Urine filtration membrane under a 4× objective, photographed by an automated digital microscope.
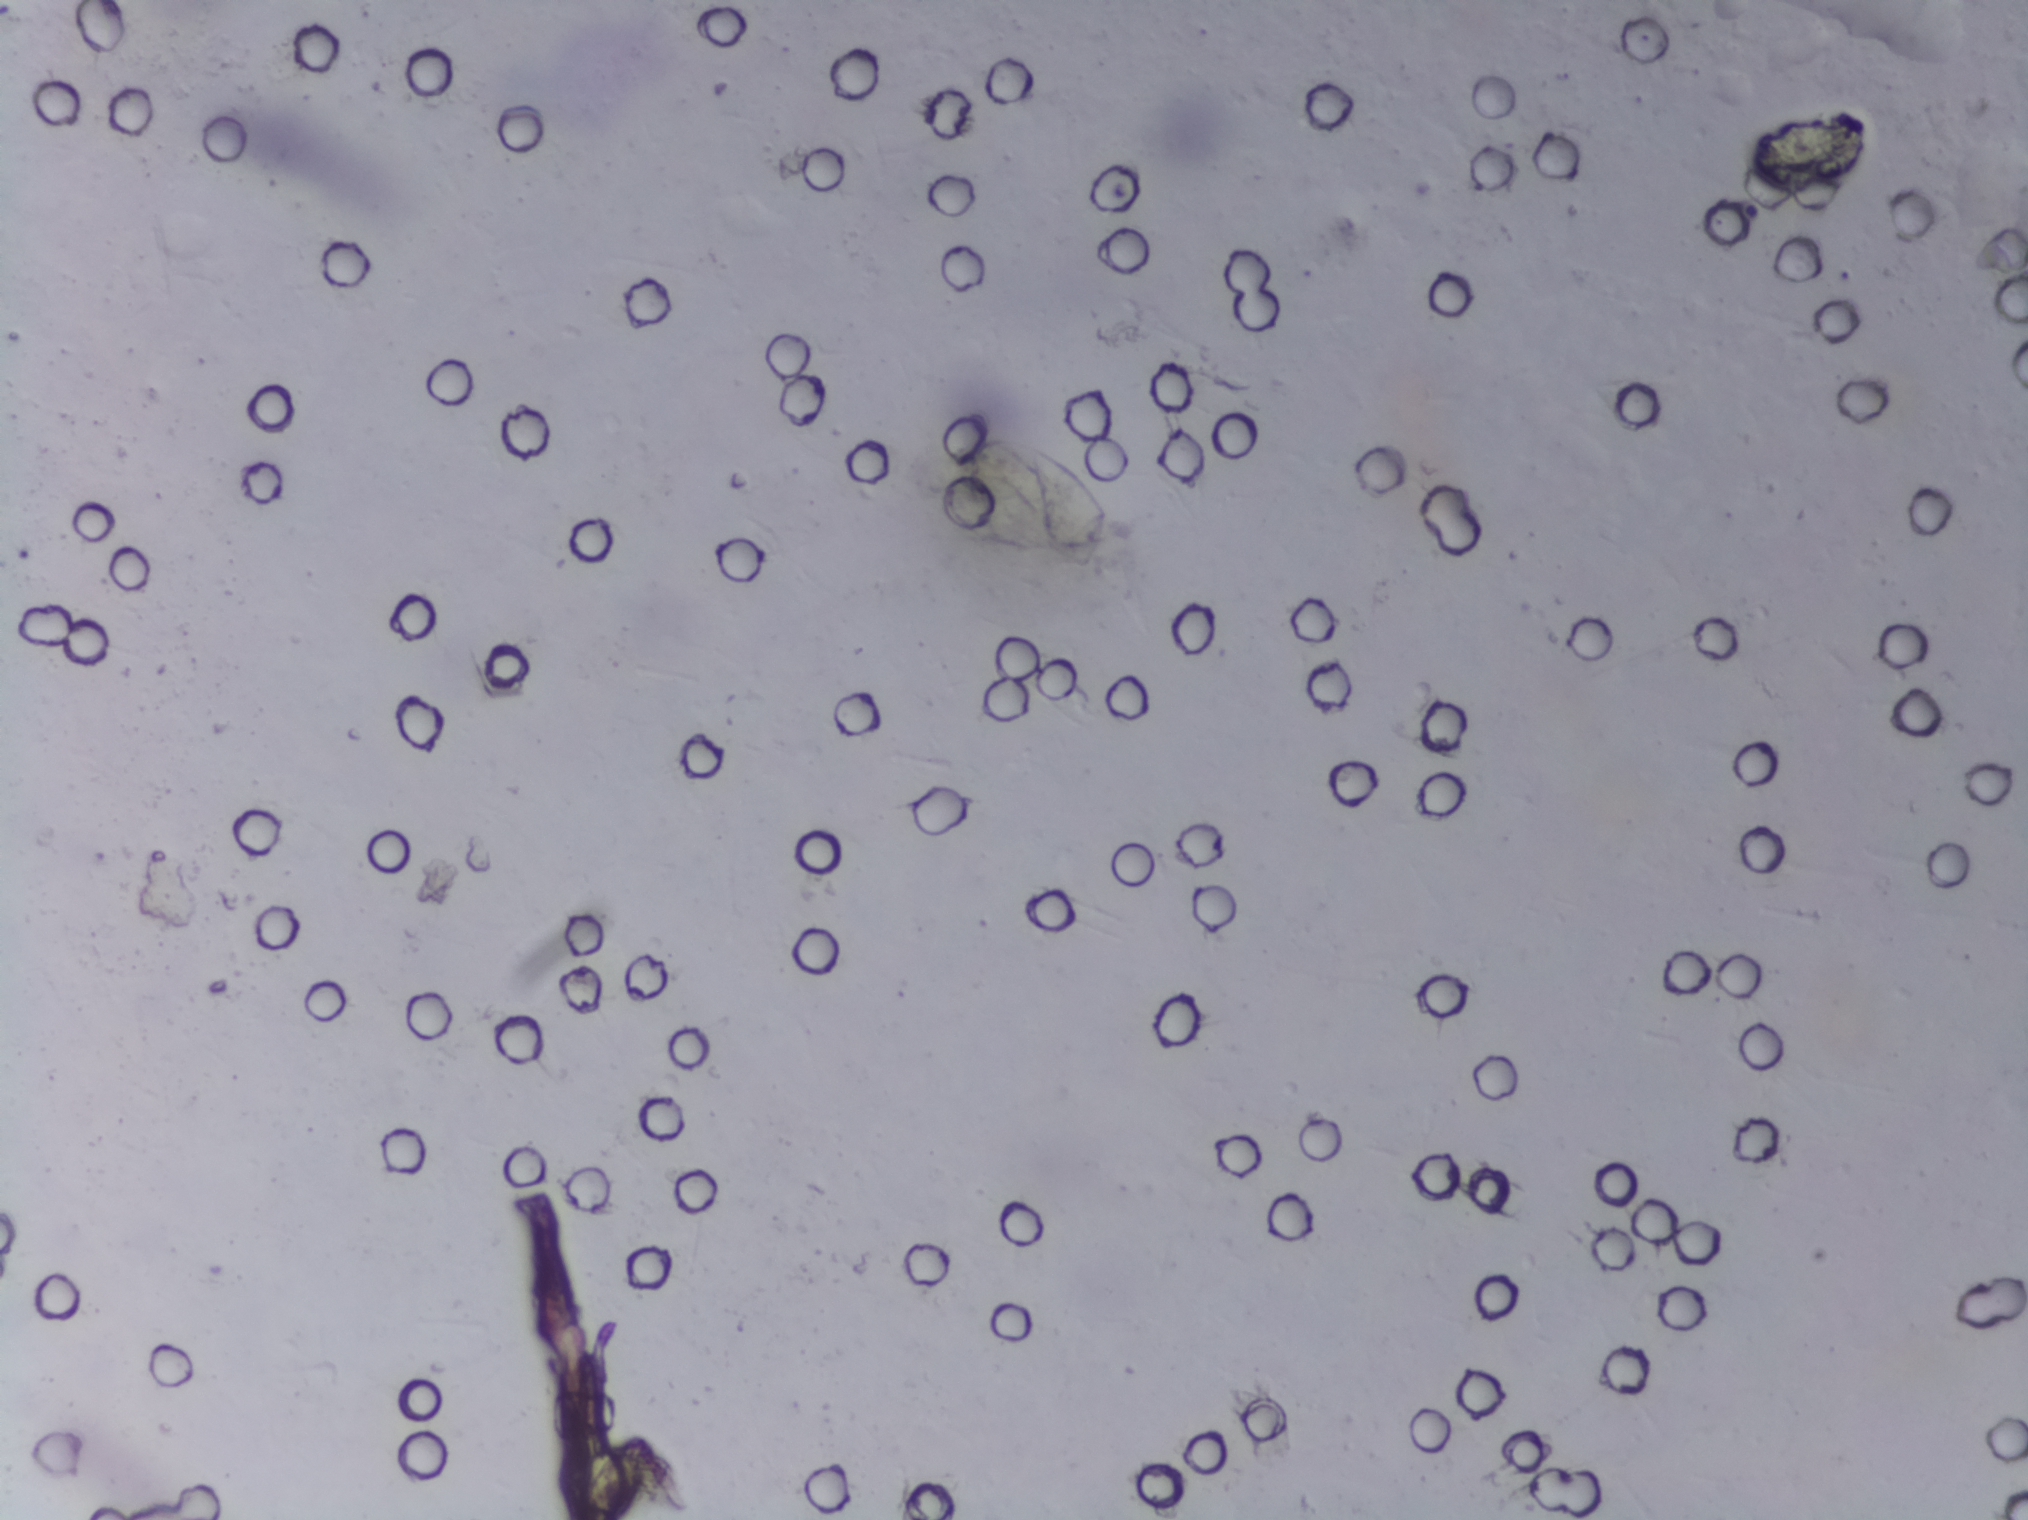
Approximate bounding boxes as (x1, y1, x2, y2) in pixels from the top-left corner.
Findings: one area outlined as Schistosoma eggs. Location: (917, 435, 1124, 561). Eggs that touch can end up inside the same outlined area.